Photomicrograph of a urine filtration membrane, 4× objective. The field of view is about 1.5 mm × 1.1 mm.
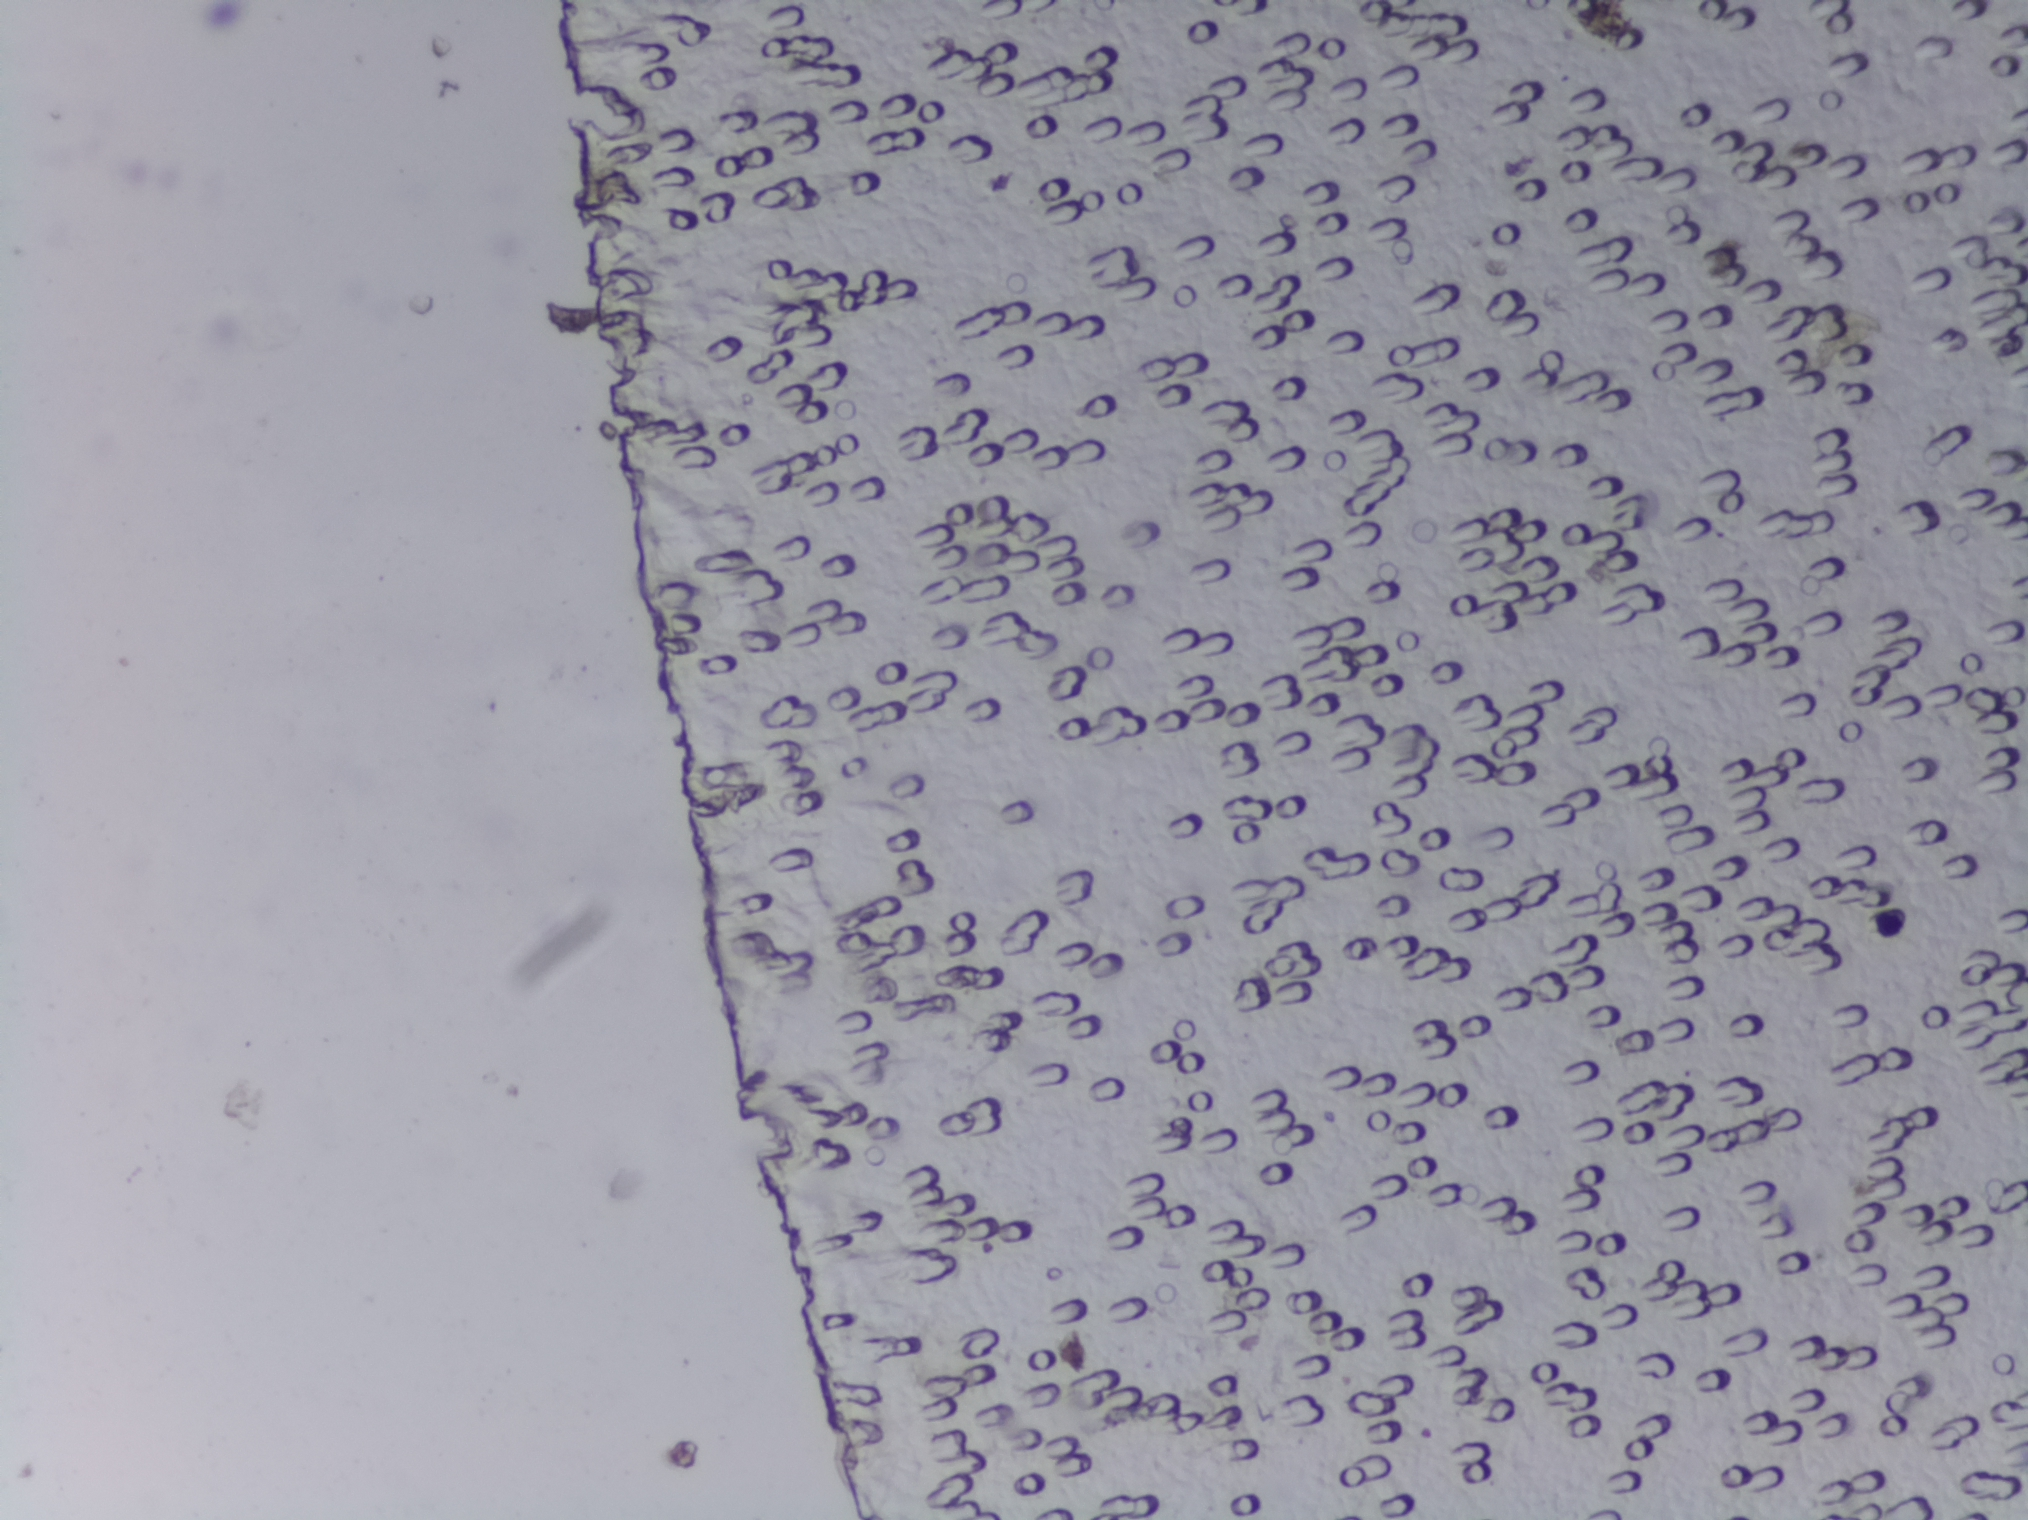
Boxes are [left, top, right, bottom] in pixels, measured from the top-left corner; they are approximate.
Schistosoma eggs: none outlined.